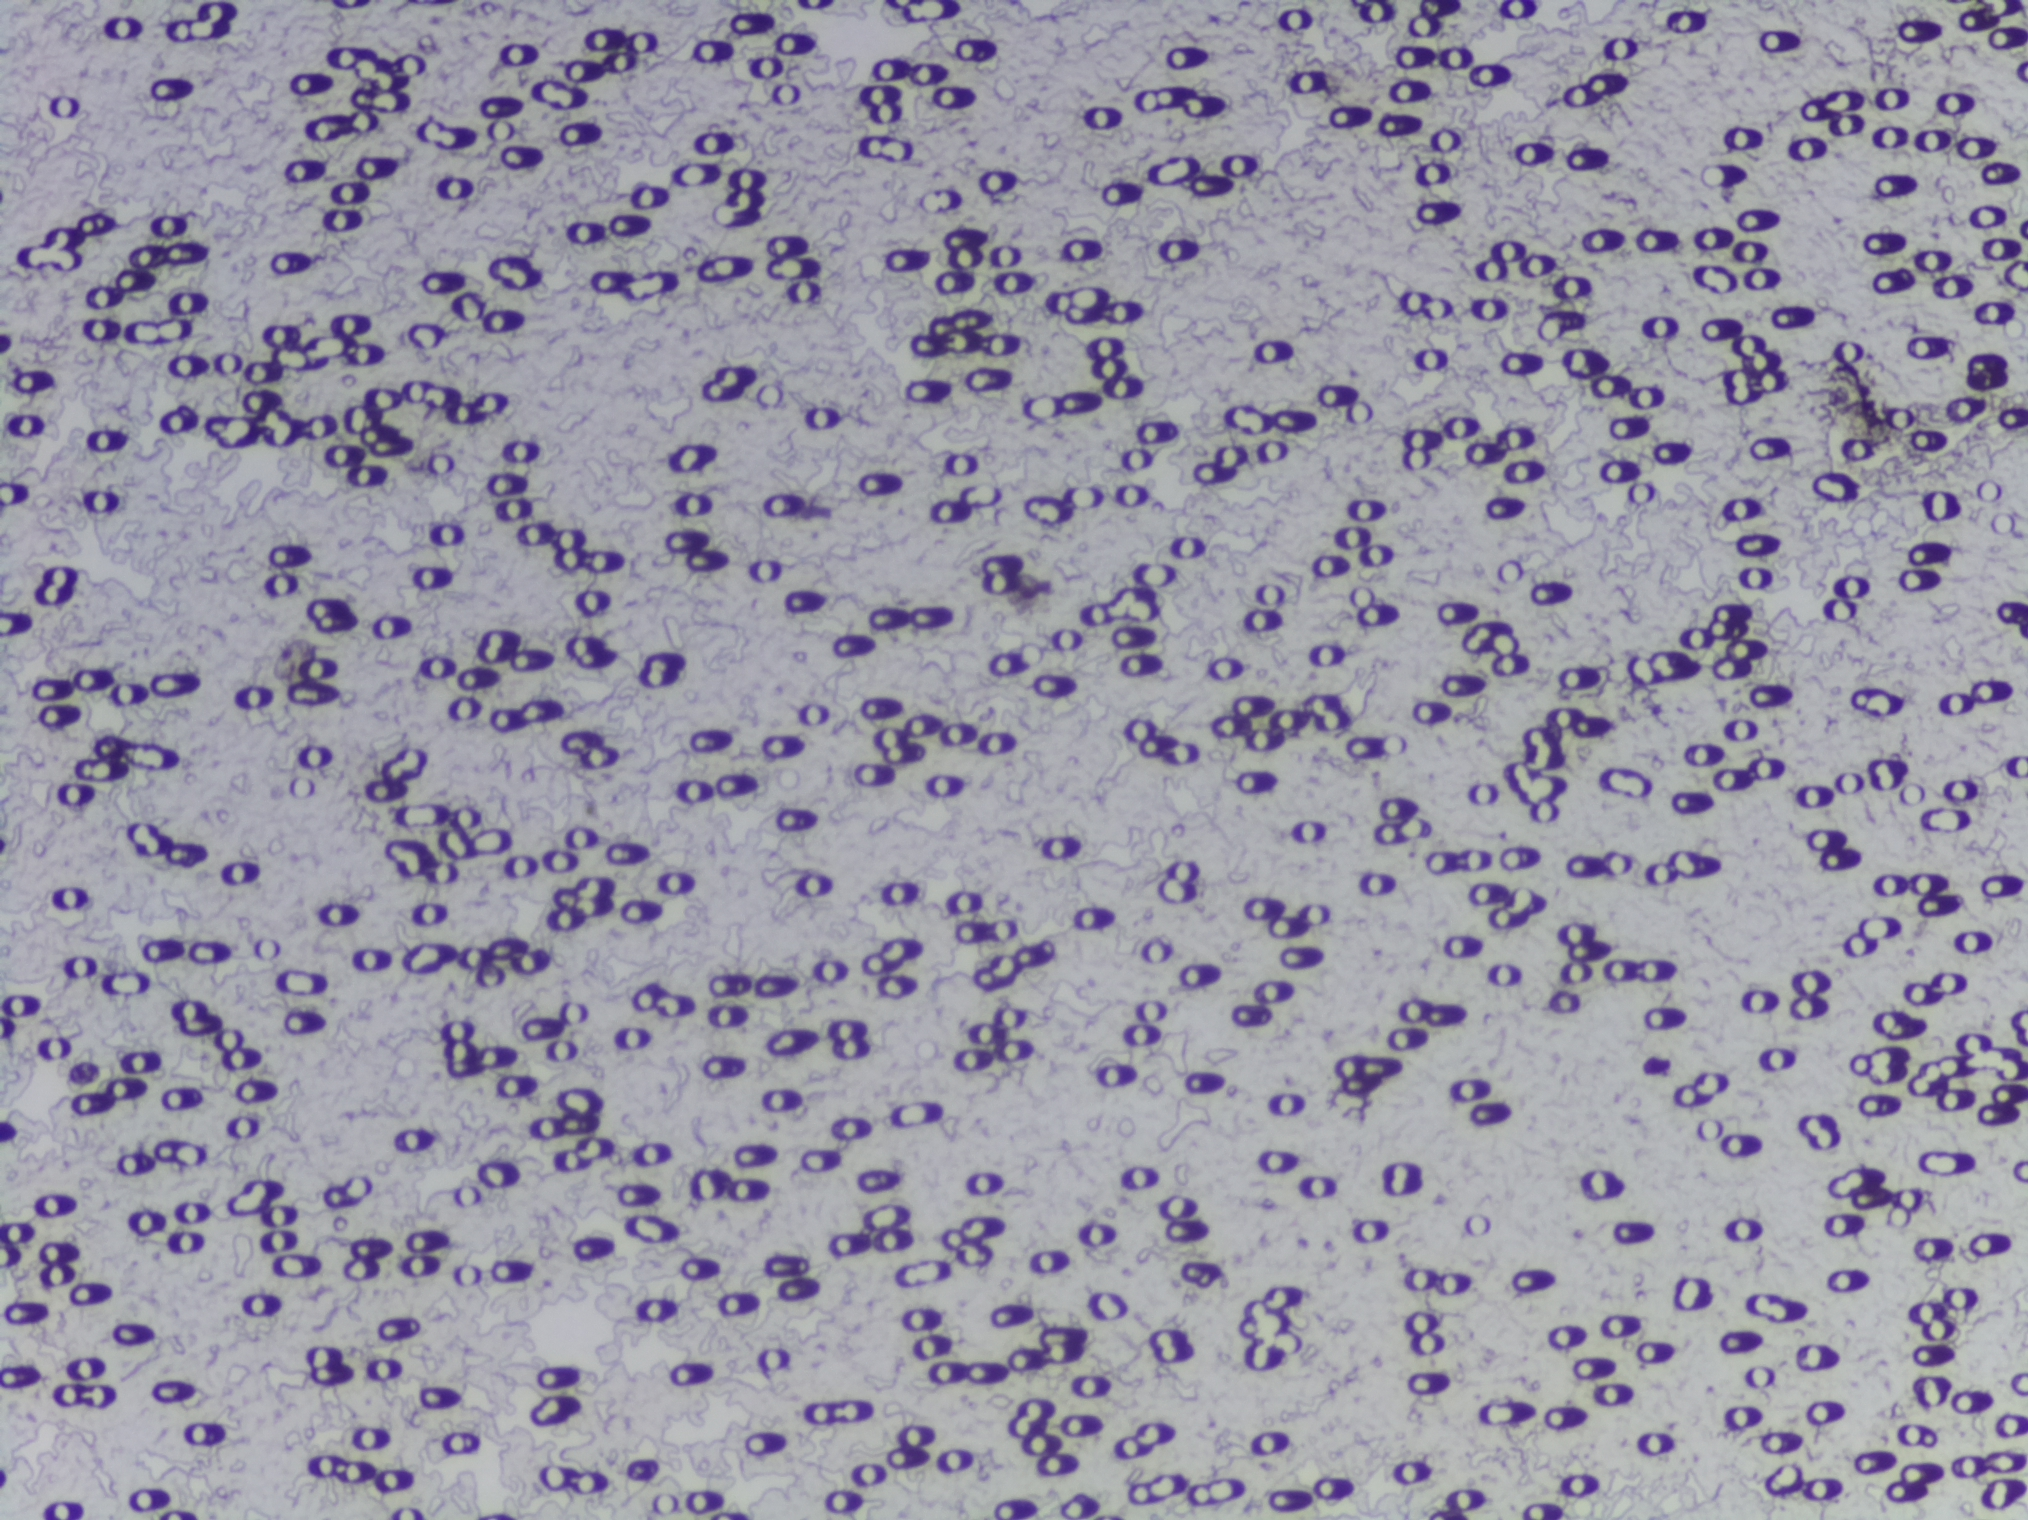
Photomicrograph of a urine filtration membrane, 4× objective. The field of view is about 1.5 mm × 1.1 mm.
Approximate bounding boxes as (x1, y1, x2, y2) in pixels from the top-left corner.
The expert annotation outlines no Schistosoma egg in this image.